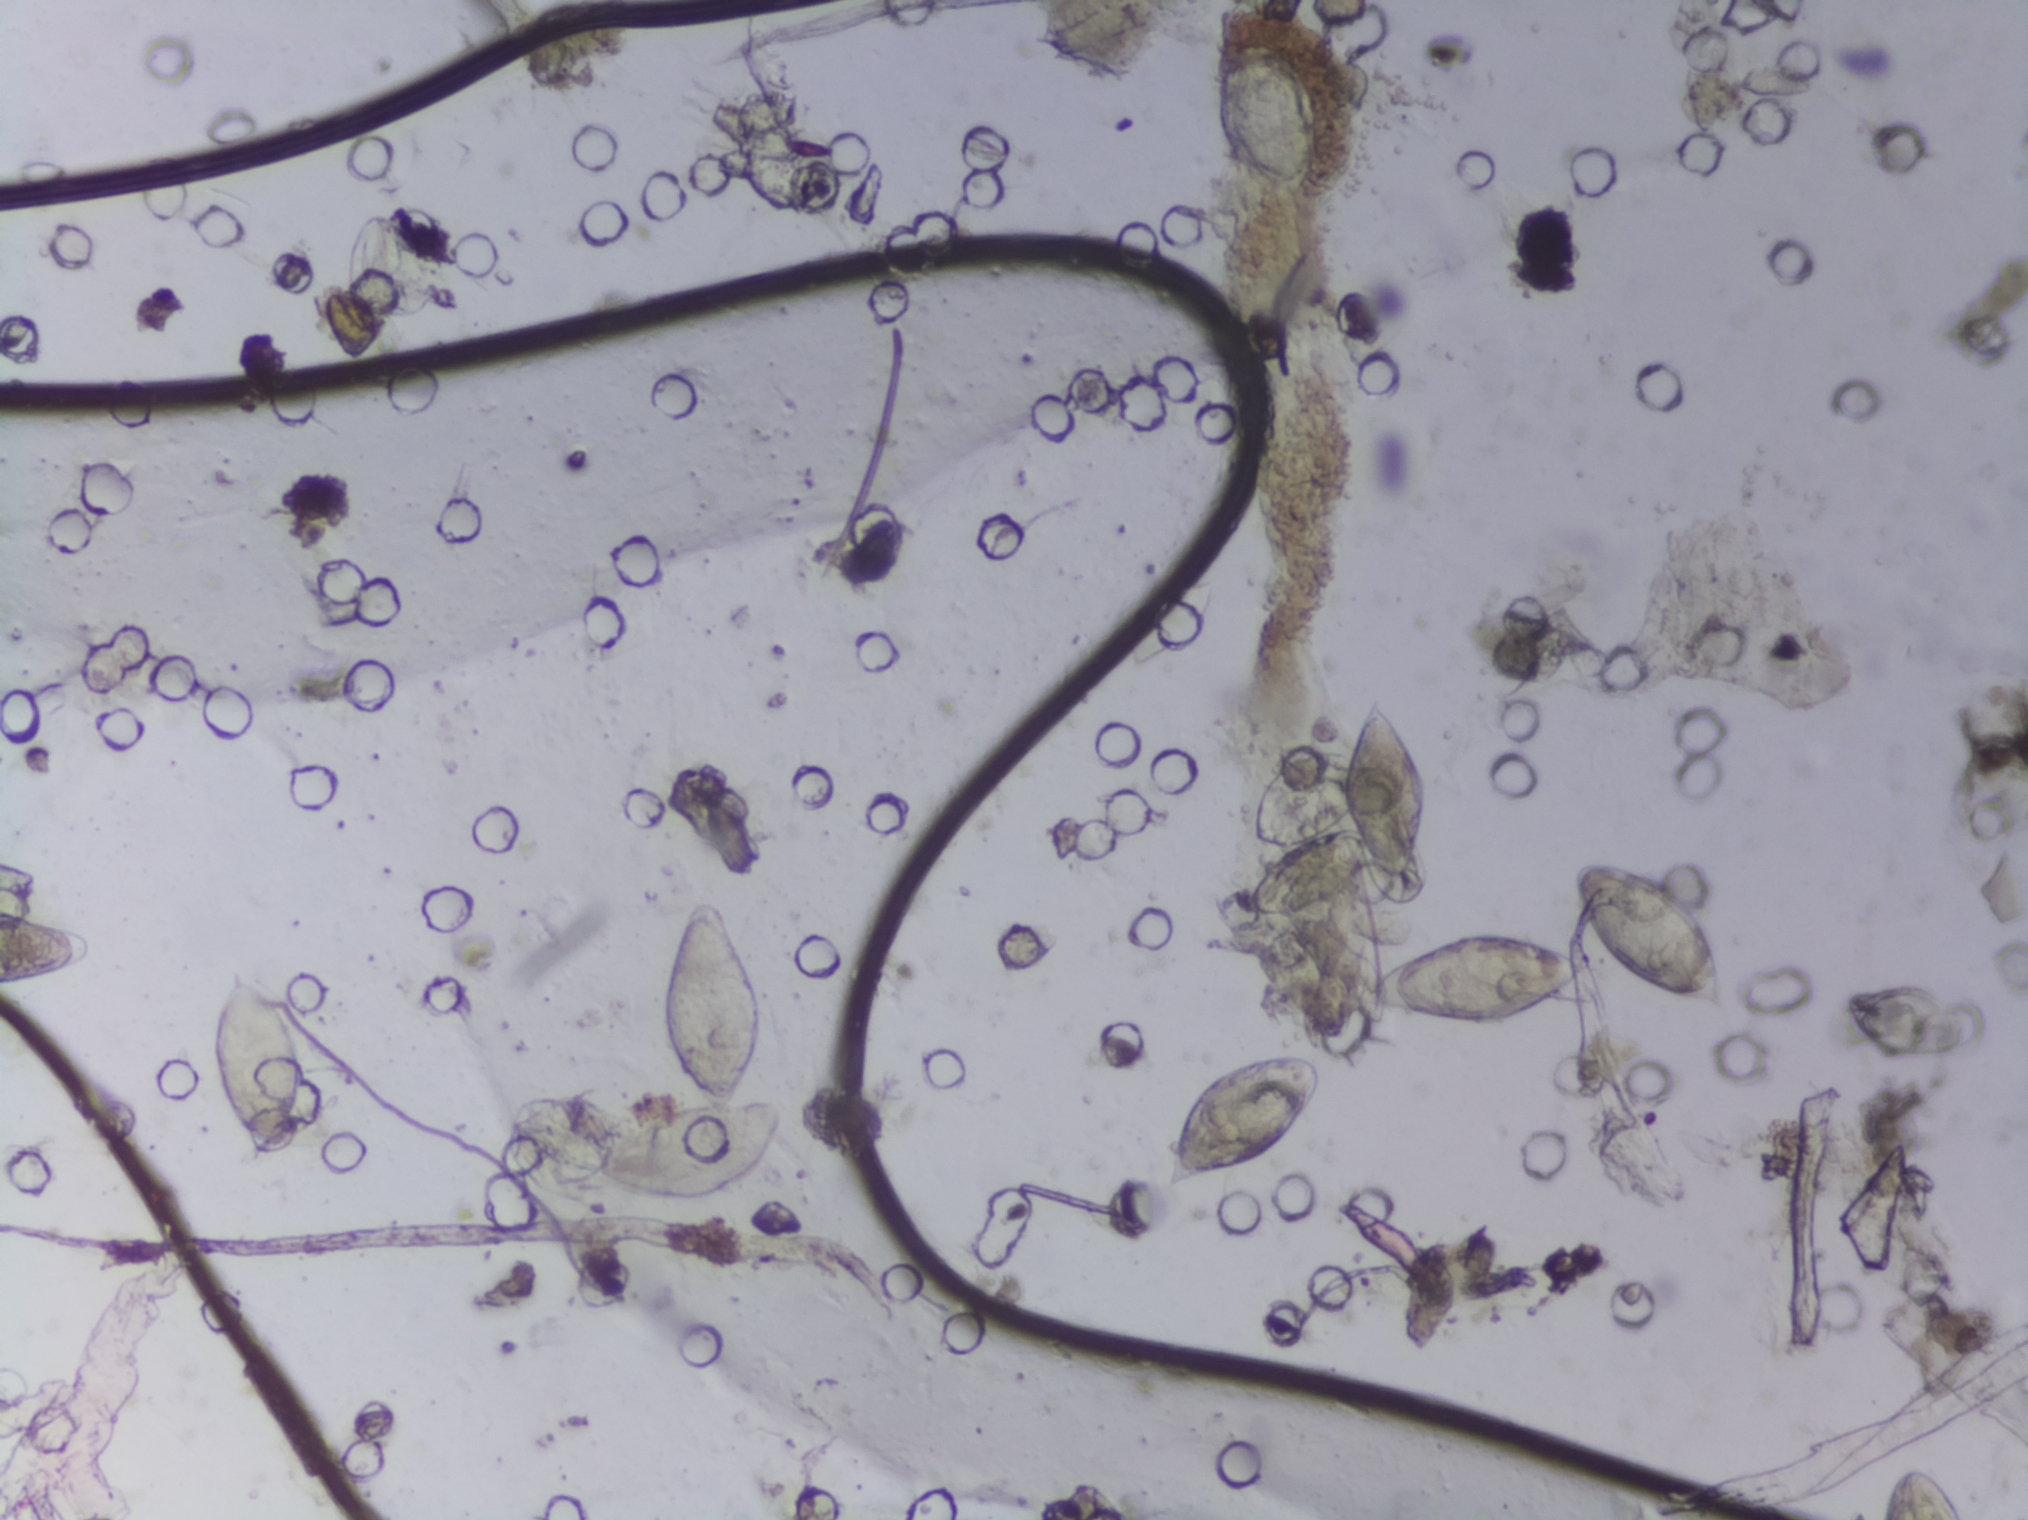
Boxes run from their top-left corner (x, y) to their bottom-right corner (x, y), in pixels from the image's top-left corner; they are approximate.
Schistosoma egg areas, outlined: (0, 899) to (93, 988) (reaching the left edge of the frame); (212, 966) to (303, 1156); (577, 889) to (784, 1205); (1160, 1051) to (1322, 1193); (1209, 0) to (1318, 205) (reaching the top edge of the frame); (1241, 696) to (1428, 915); (1345, 926) to (1592, 1033); (1570, 858) to (1730, 1020); (1879, 1466) to (1959, 1519) (reaching the bottom edge of the frame). A single outlined area may contain several eggs.
Photomicrograph of a urine filtration membrane, 4× objective. The field of view is about 1.5 mm × 1.1 mm.